Urine filtration membrane under a 4× objective, photographed by an automated digital microscope.
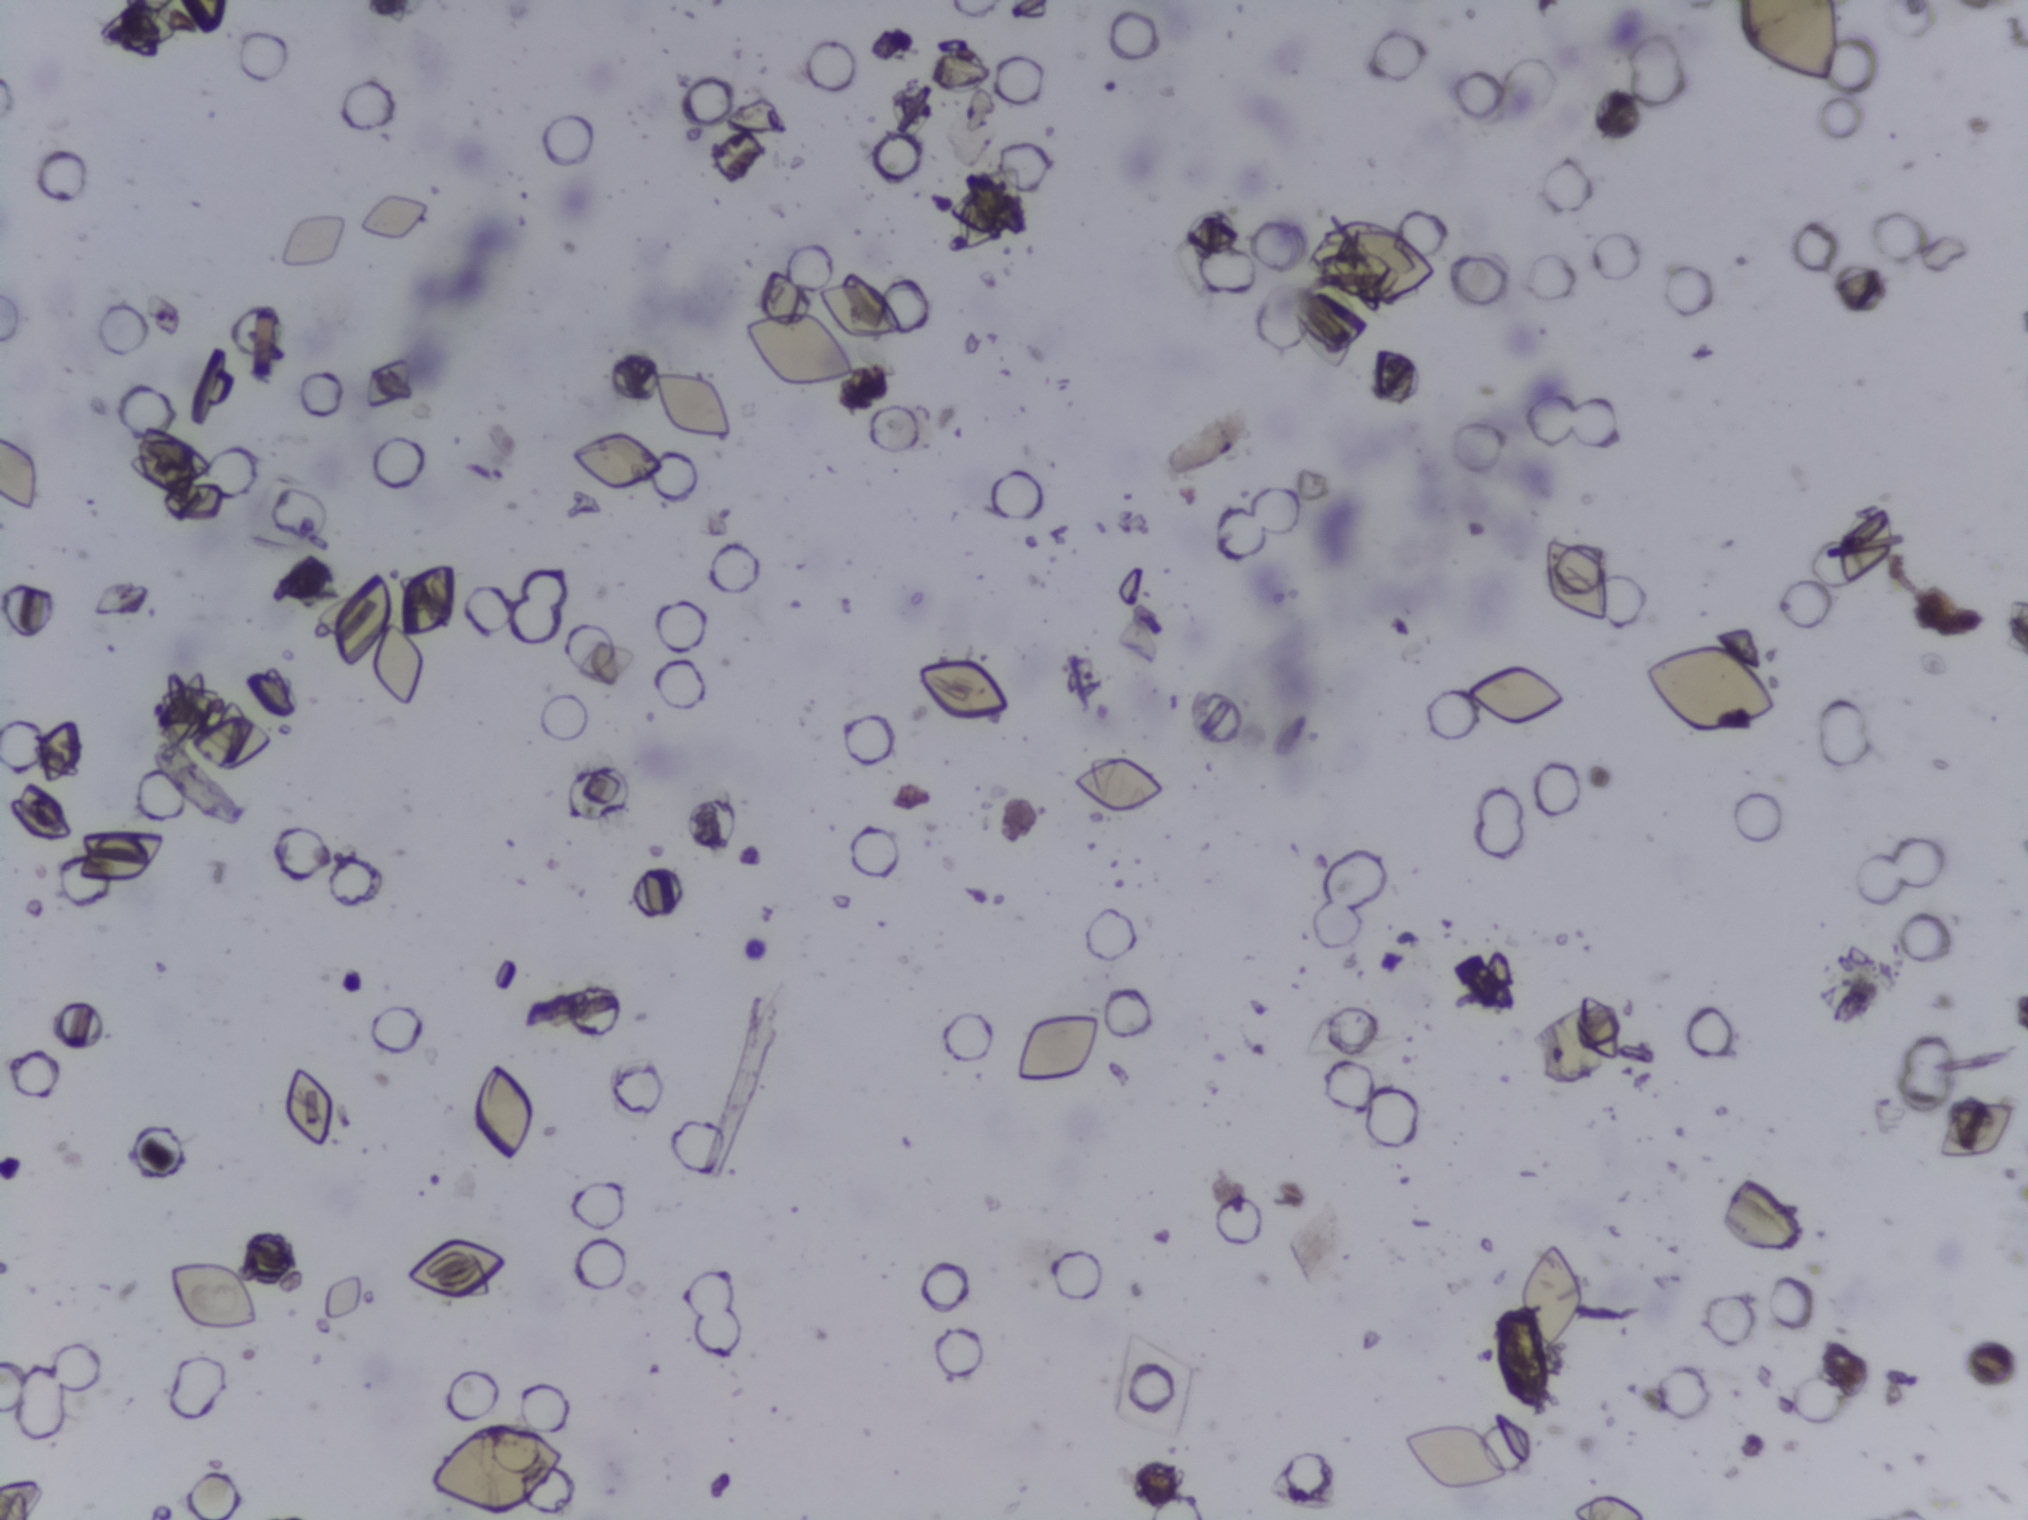
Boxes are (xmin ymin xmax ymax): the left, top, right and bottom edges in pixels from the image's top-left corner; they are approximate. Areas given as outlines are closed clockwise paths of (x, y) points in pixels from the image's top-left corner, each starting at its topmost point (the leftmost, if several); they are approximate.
No area of this image was outlined as a Schistosoma egg.